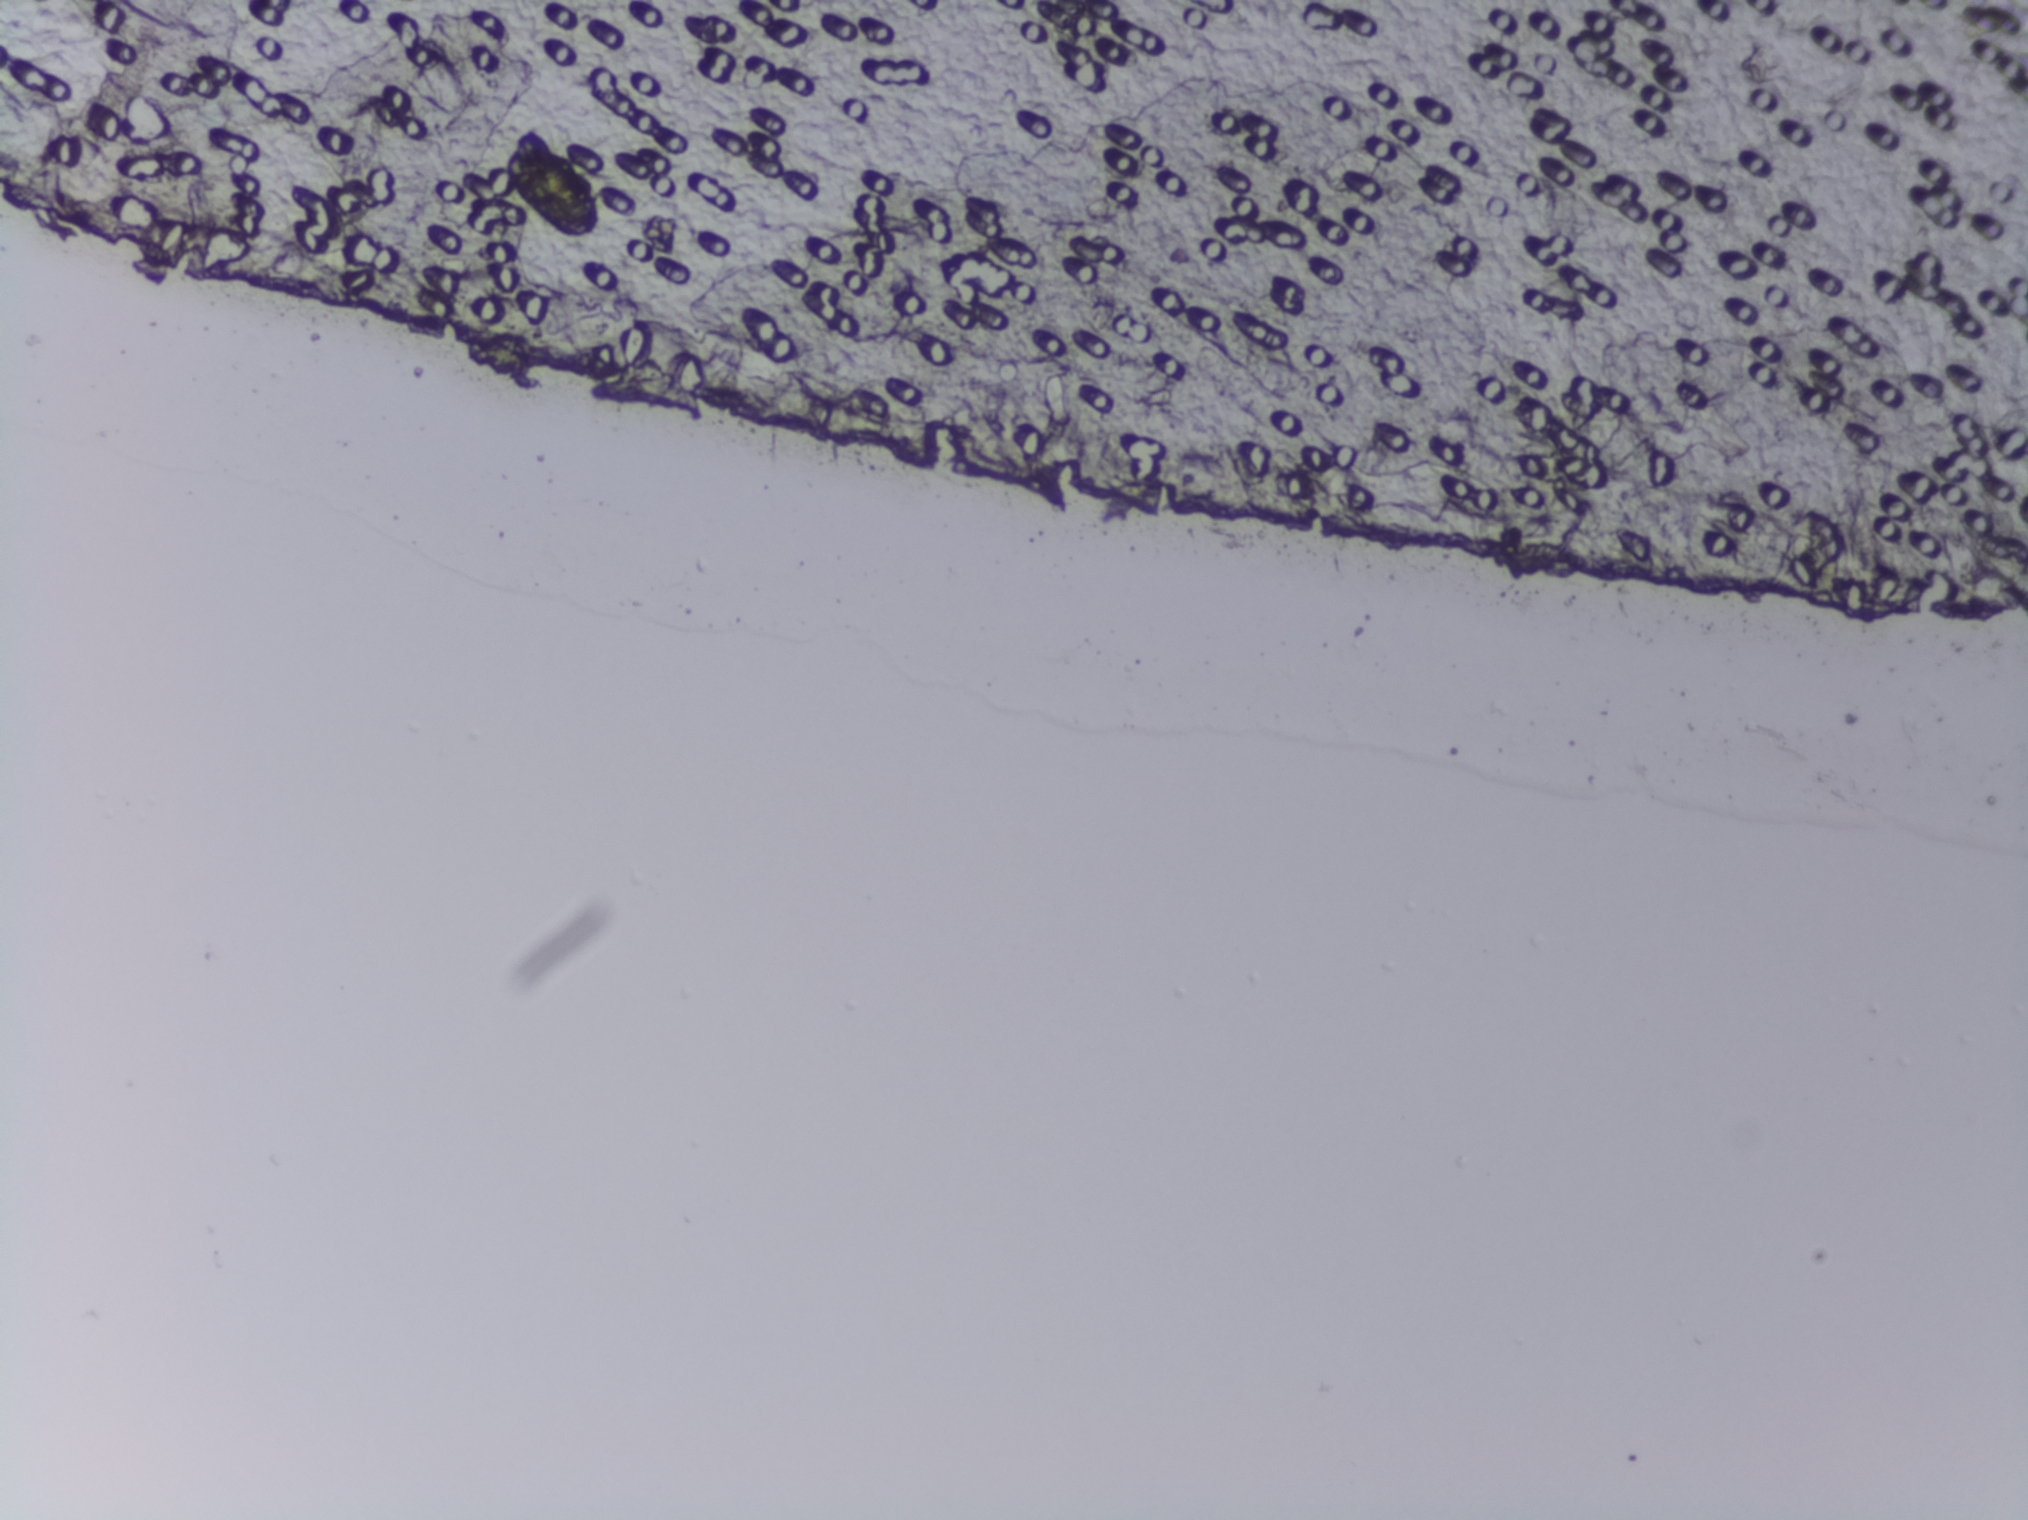
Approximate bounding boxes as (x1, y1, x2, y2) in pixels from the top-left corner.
One area of this image is outlined as Schistosoma eggs: (503, 128, 607, 240). Eggs that touch can end up inside the same outlined area.
Urine filtration membrane under a 4× objective, photographed by an automated digital microscope. The field of view is about 1.5 mm × 1.1 mm.